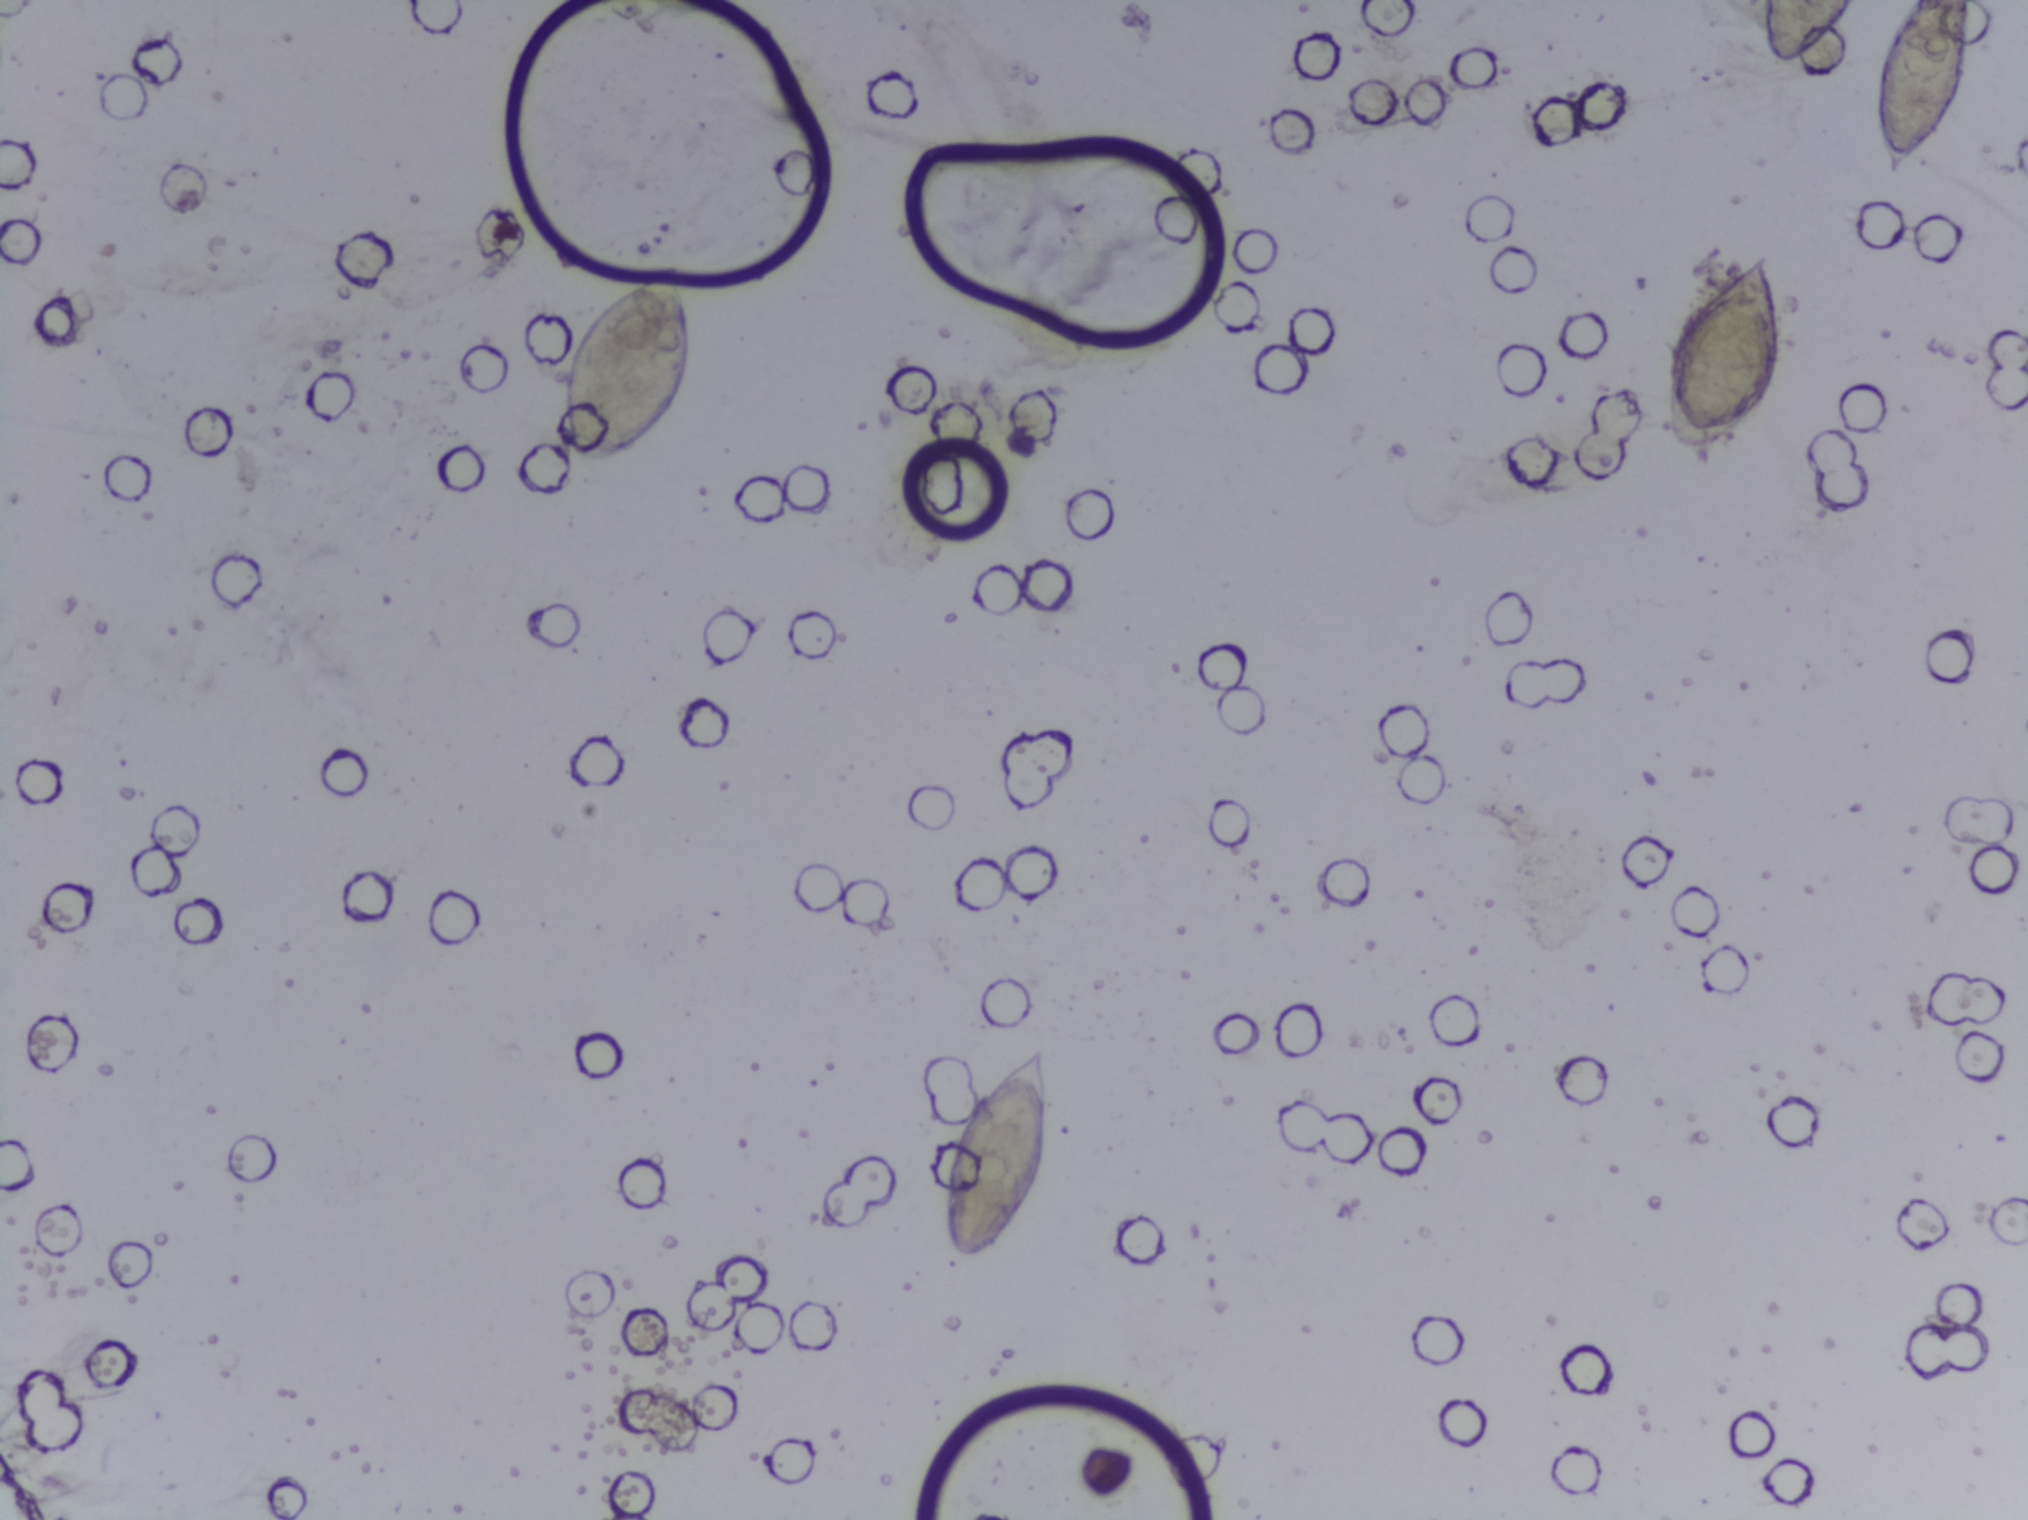
Microscope photograph (4× objective) of a membrane that a urine sample was filtered through.
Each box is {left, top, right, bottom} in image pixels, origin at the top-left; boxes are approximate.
Findings: five areas outlined as Schistosoma eggs. Locations: {546, 258, 699, 471}; {940, 1044, 1059, 1271}; {1658, 247, 1786, 454}; {1762, 0, 1854, 62} (reaching the top edge of the frame); {1869, 0, 1976, 179} (reaching the top edge of the frame). A single outlined area may contain several eggs.